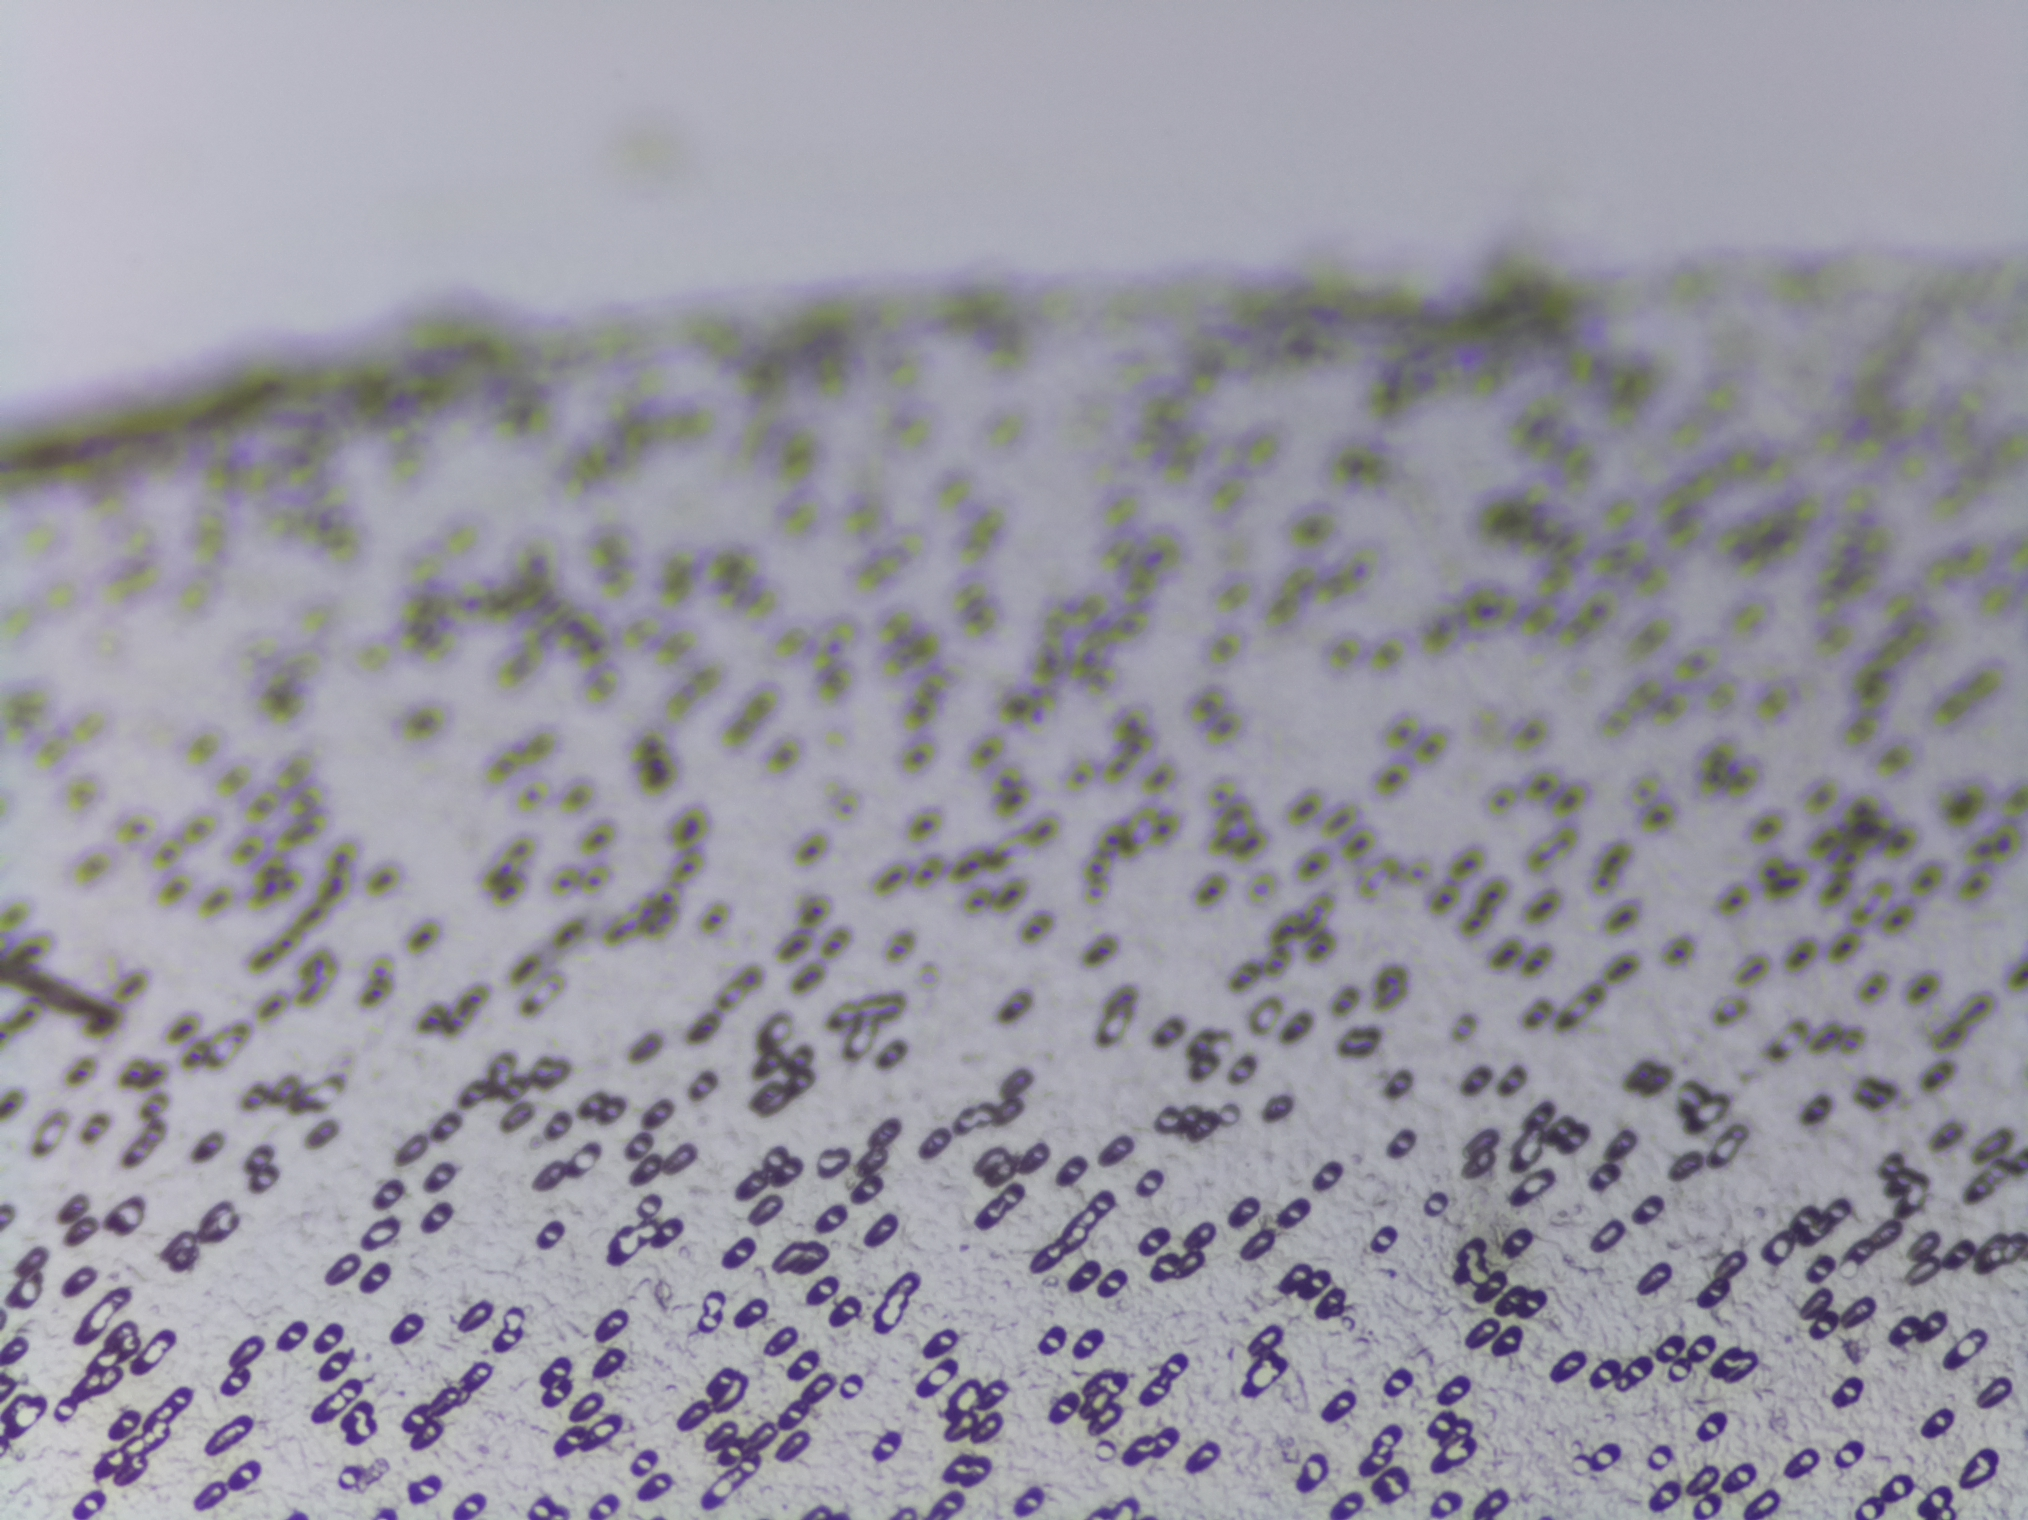
Urine filter membrane photographed through a 4× microscope objective.
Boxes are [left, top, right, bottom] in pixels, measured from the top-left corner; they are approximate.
Schistosoma eggs: none outlined.